One field of view of a urine filter membrane, 4× objective, 2028 × 1520 pixels.
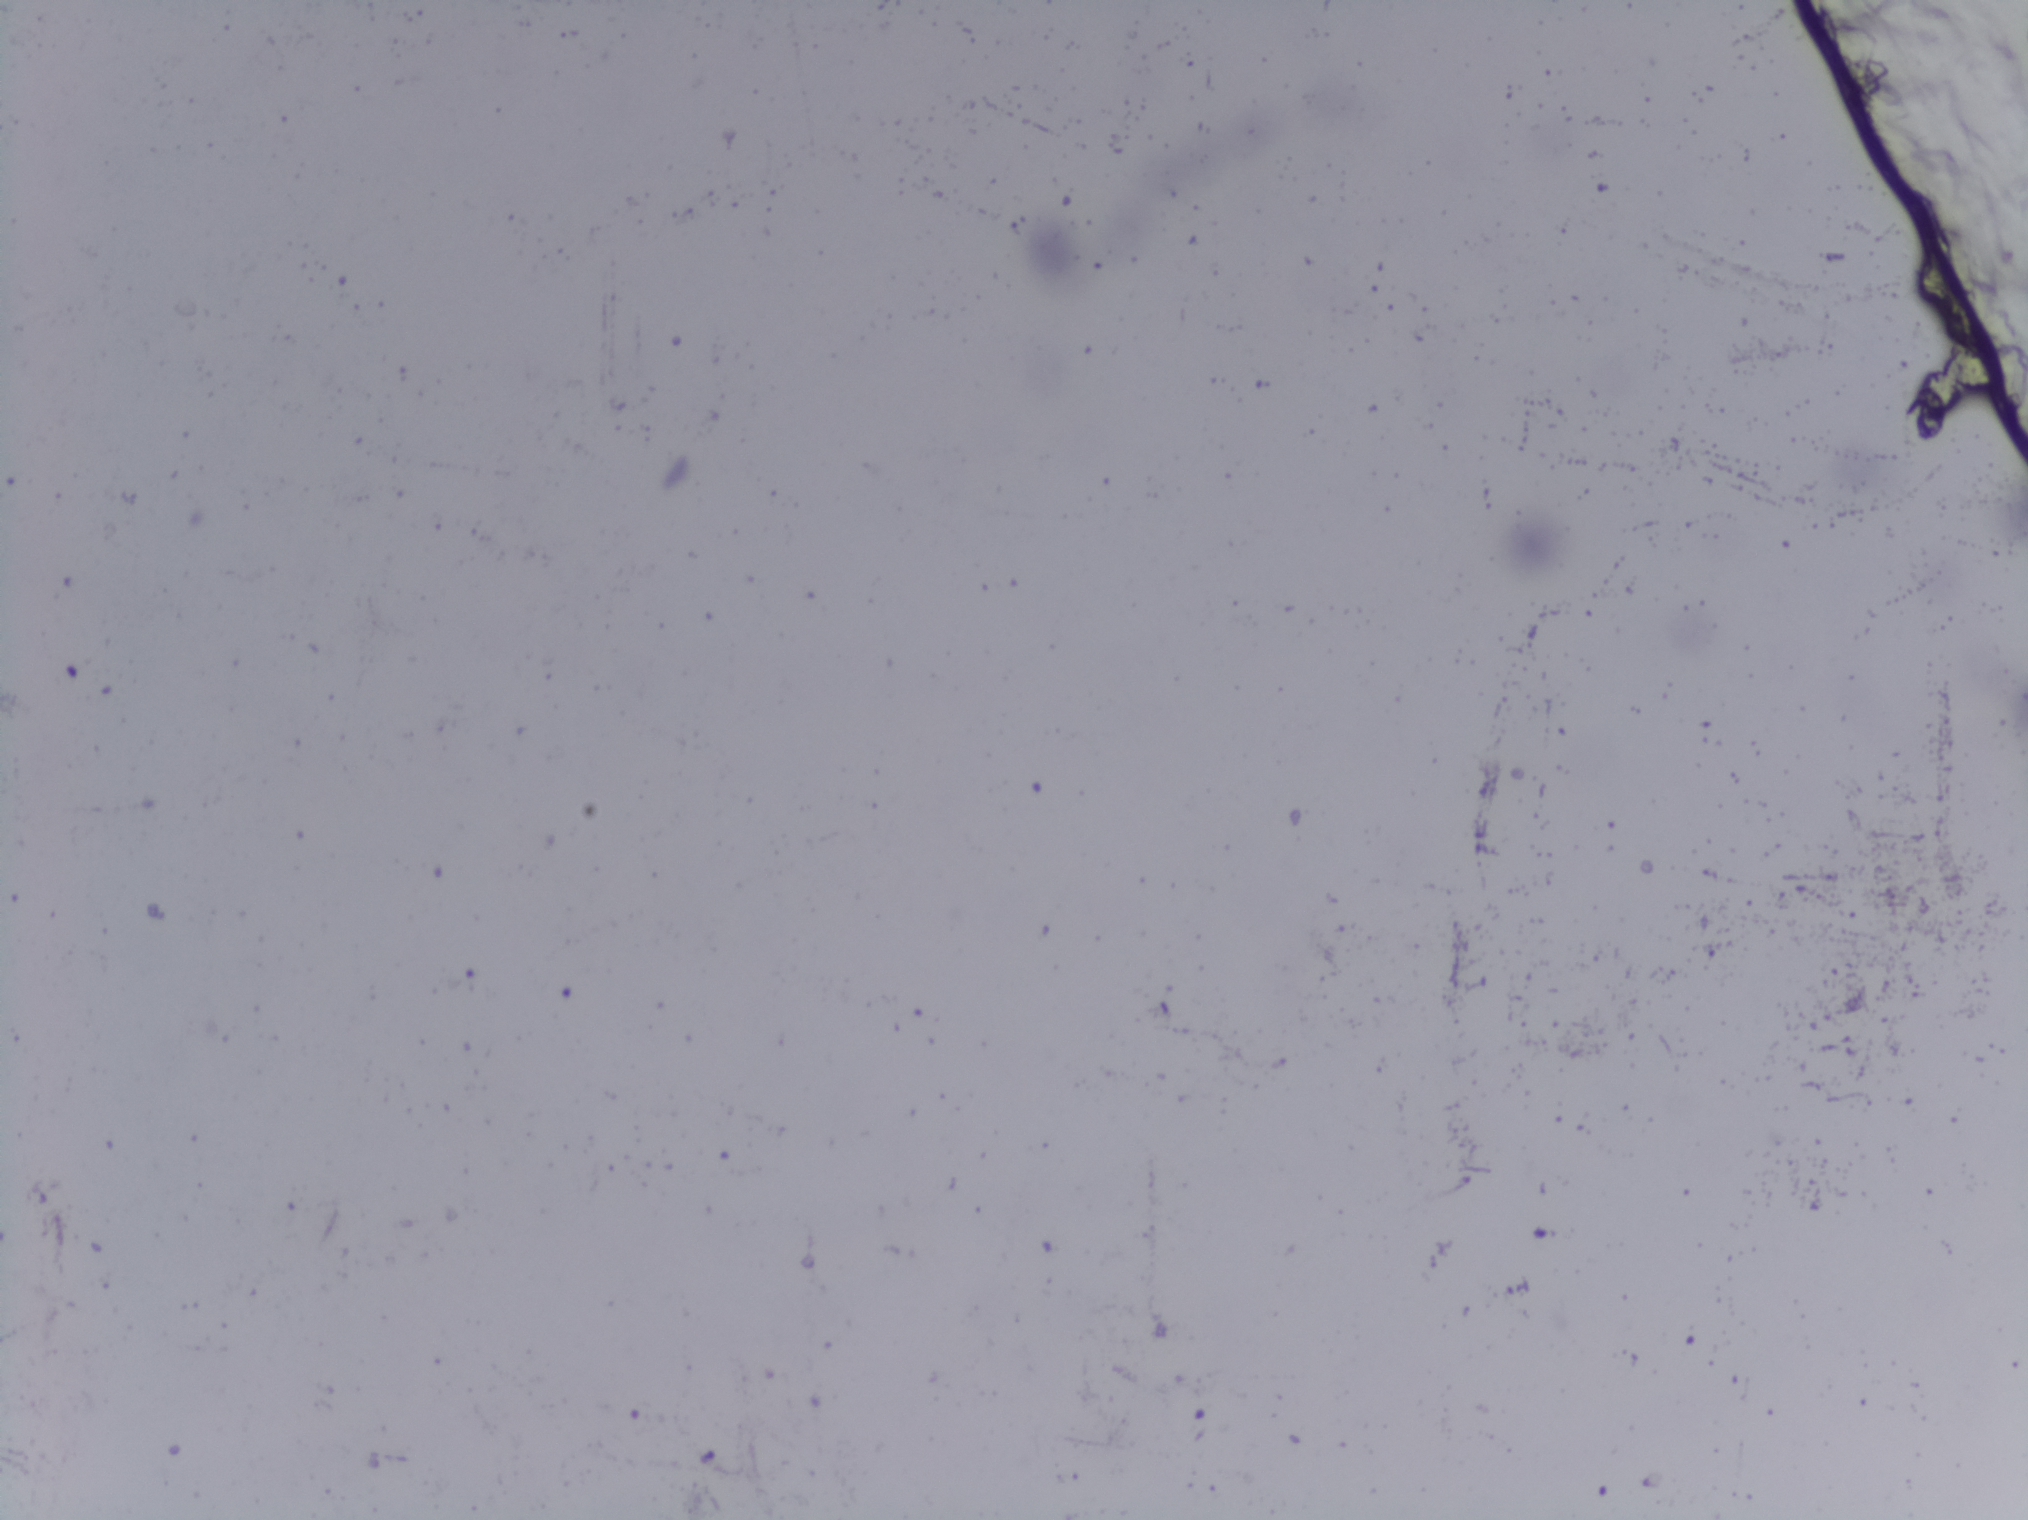
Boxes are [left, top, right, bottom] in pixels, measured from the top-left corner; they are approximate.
The expert annotation marks no Schistosoma egg in this field of view.